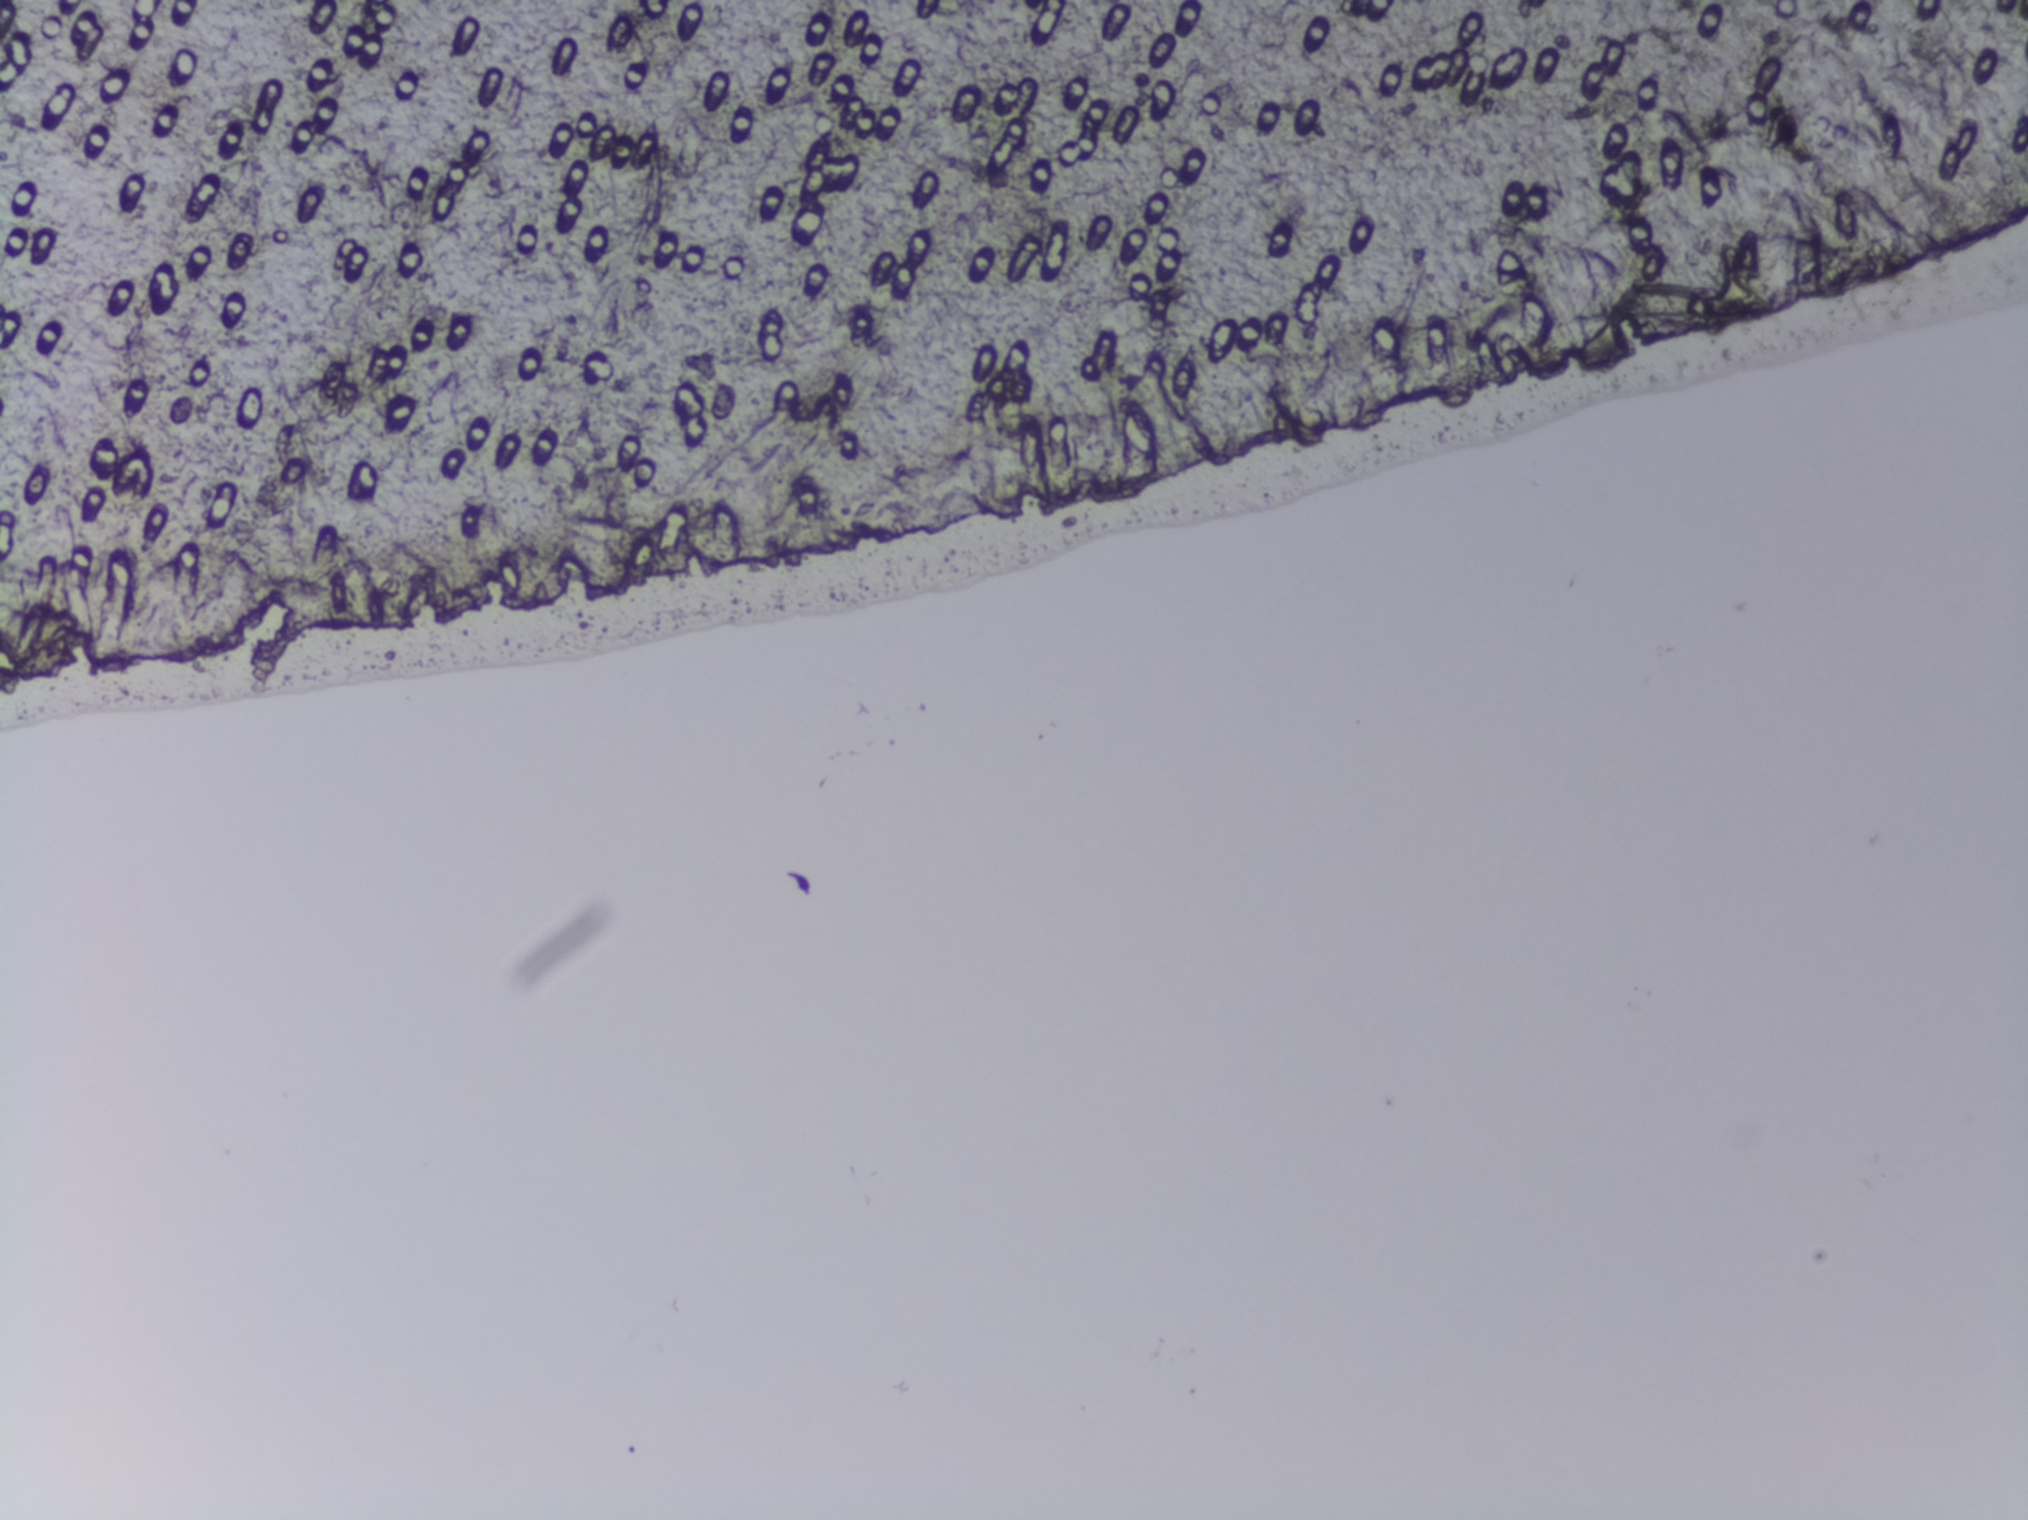
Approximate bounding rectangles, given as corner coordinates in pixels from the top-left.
Schistosoma eggs: none outlined.
Photomicrograph of a urine filtration membrane, 4× objective. The field of view is about 1.5 mm × 1.1 mm.